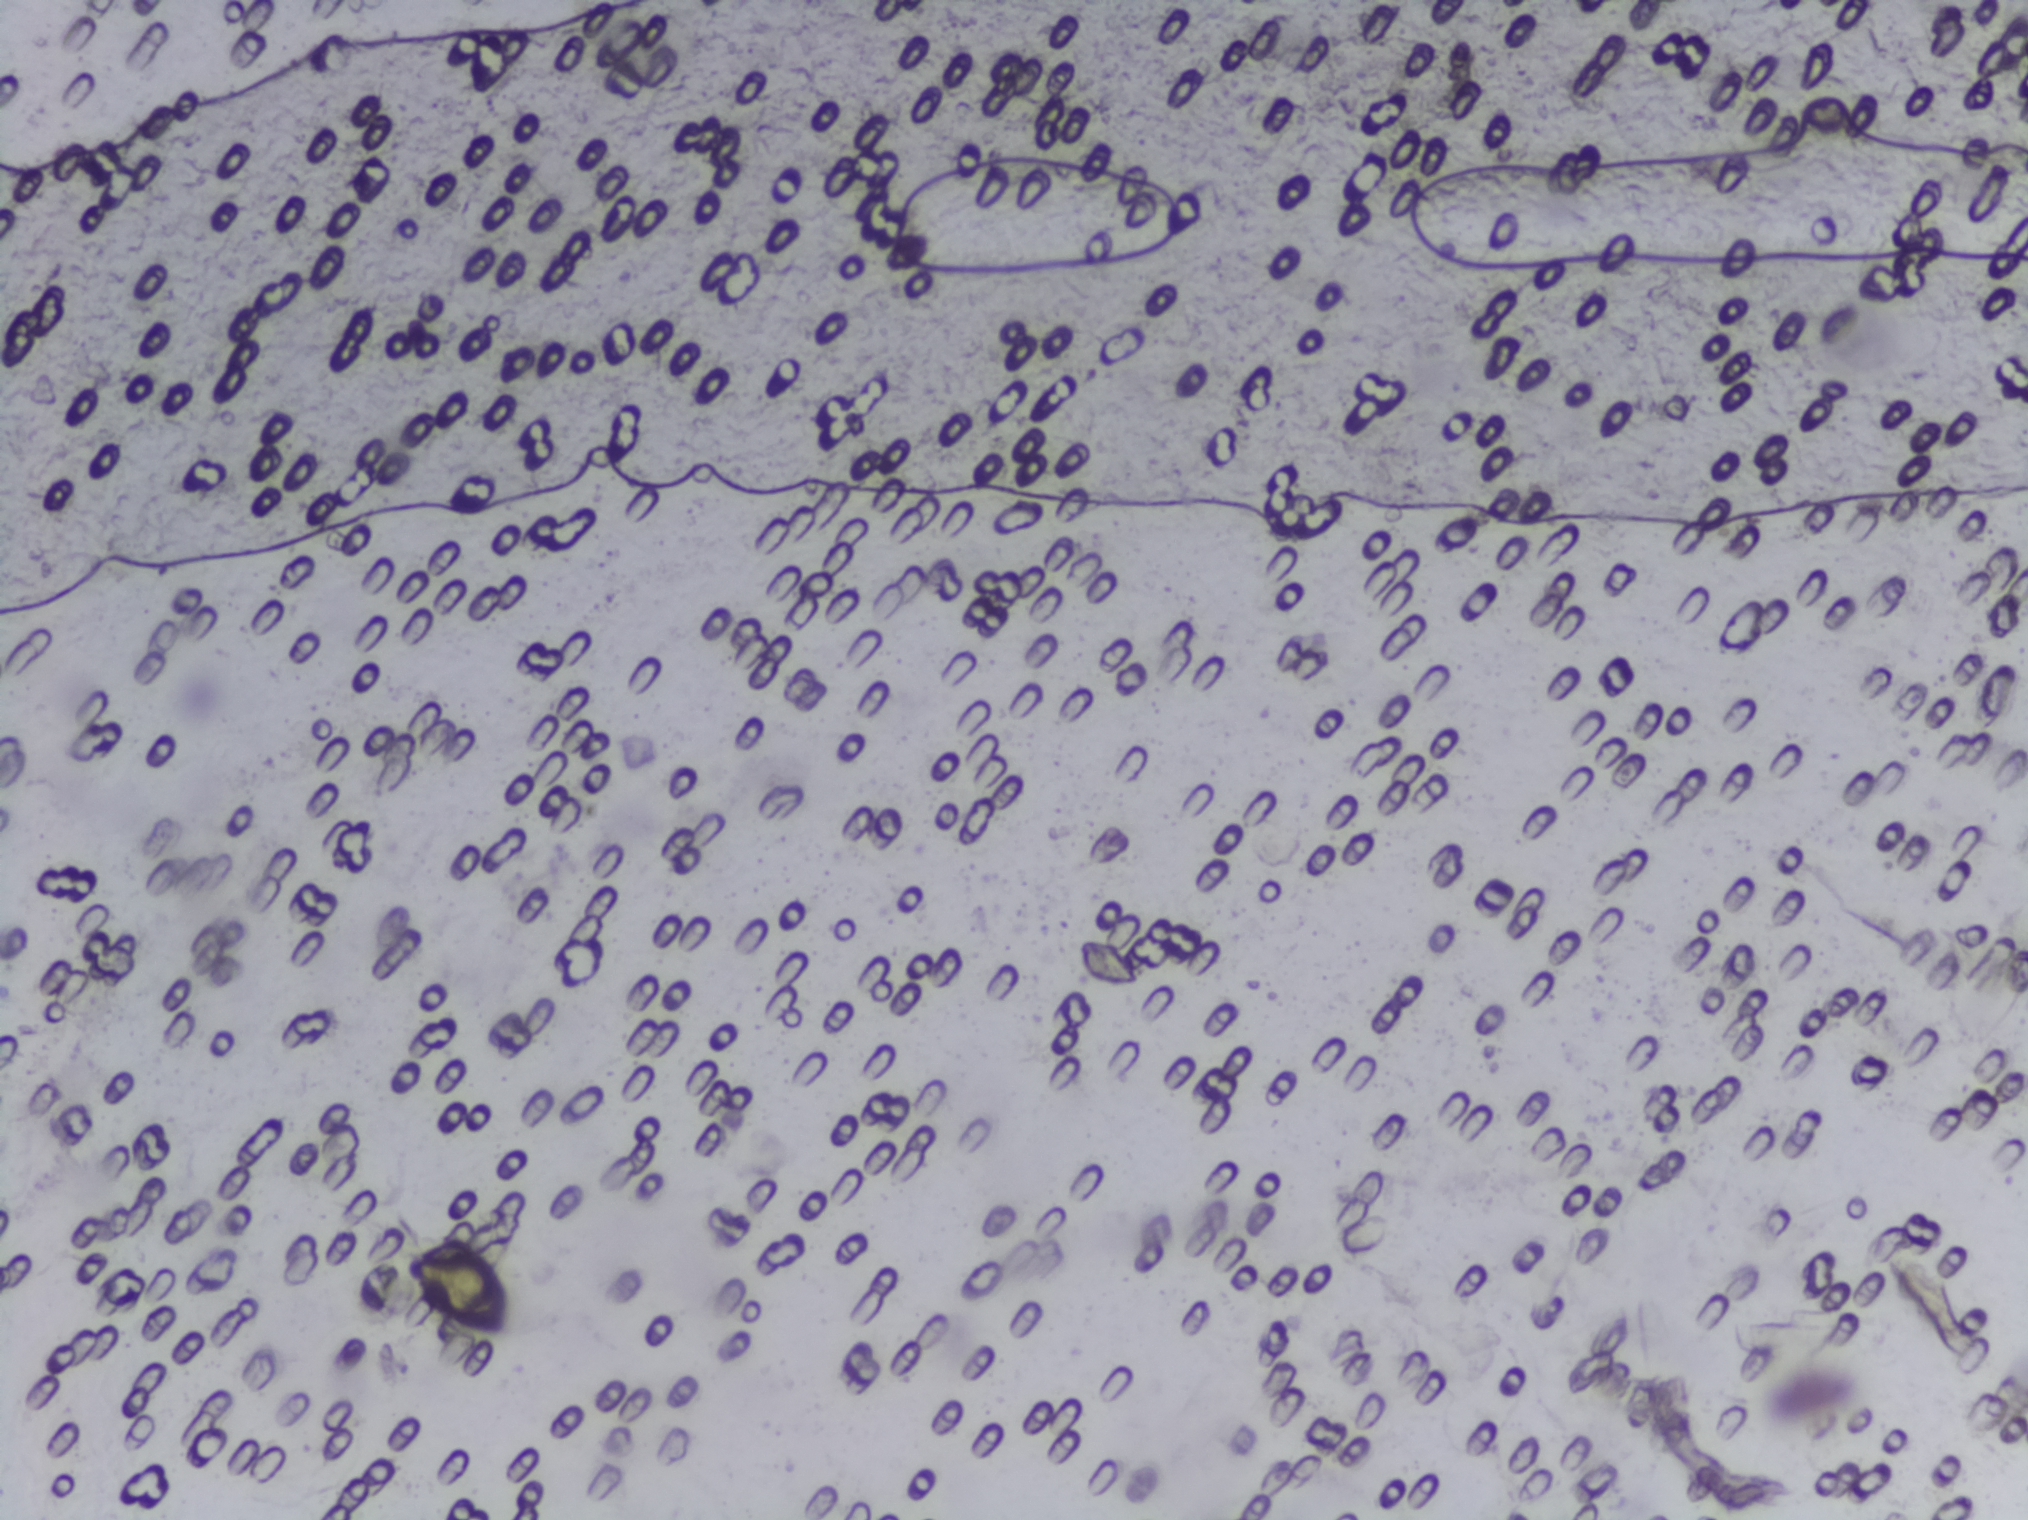
Microscope photograph (4× objective) of a membrane that a urine sample was filtered through.
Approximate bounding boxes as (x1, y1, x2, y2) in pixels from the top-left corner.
The expert annotation outlines Schistosoma eggs at (422, 1239, 505, 1333). Eggs that touch can end up inside the same outlined area.